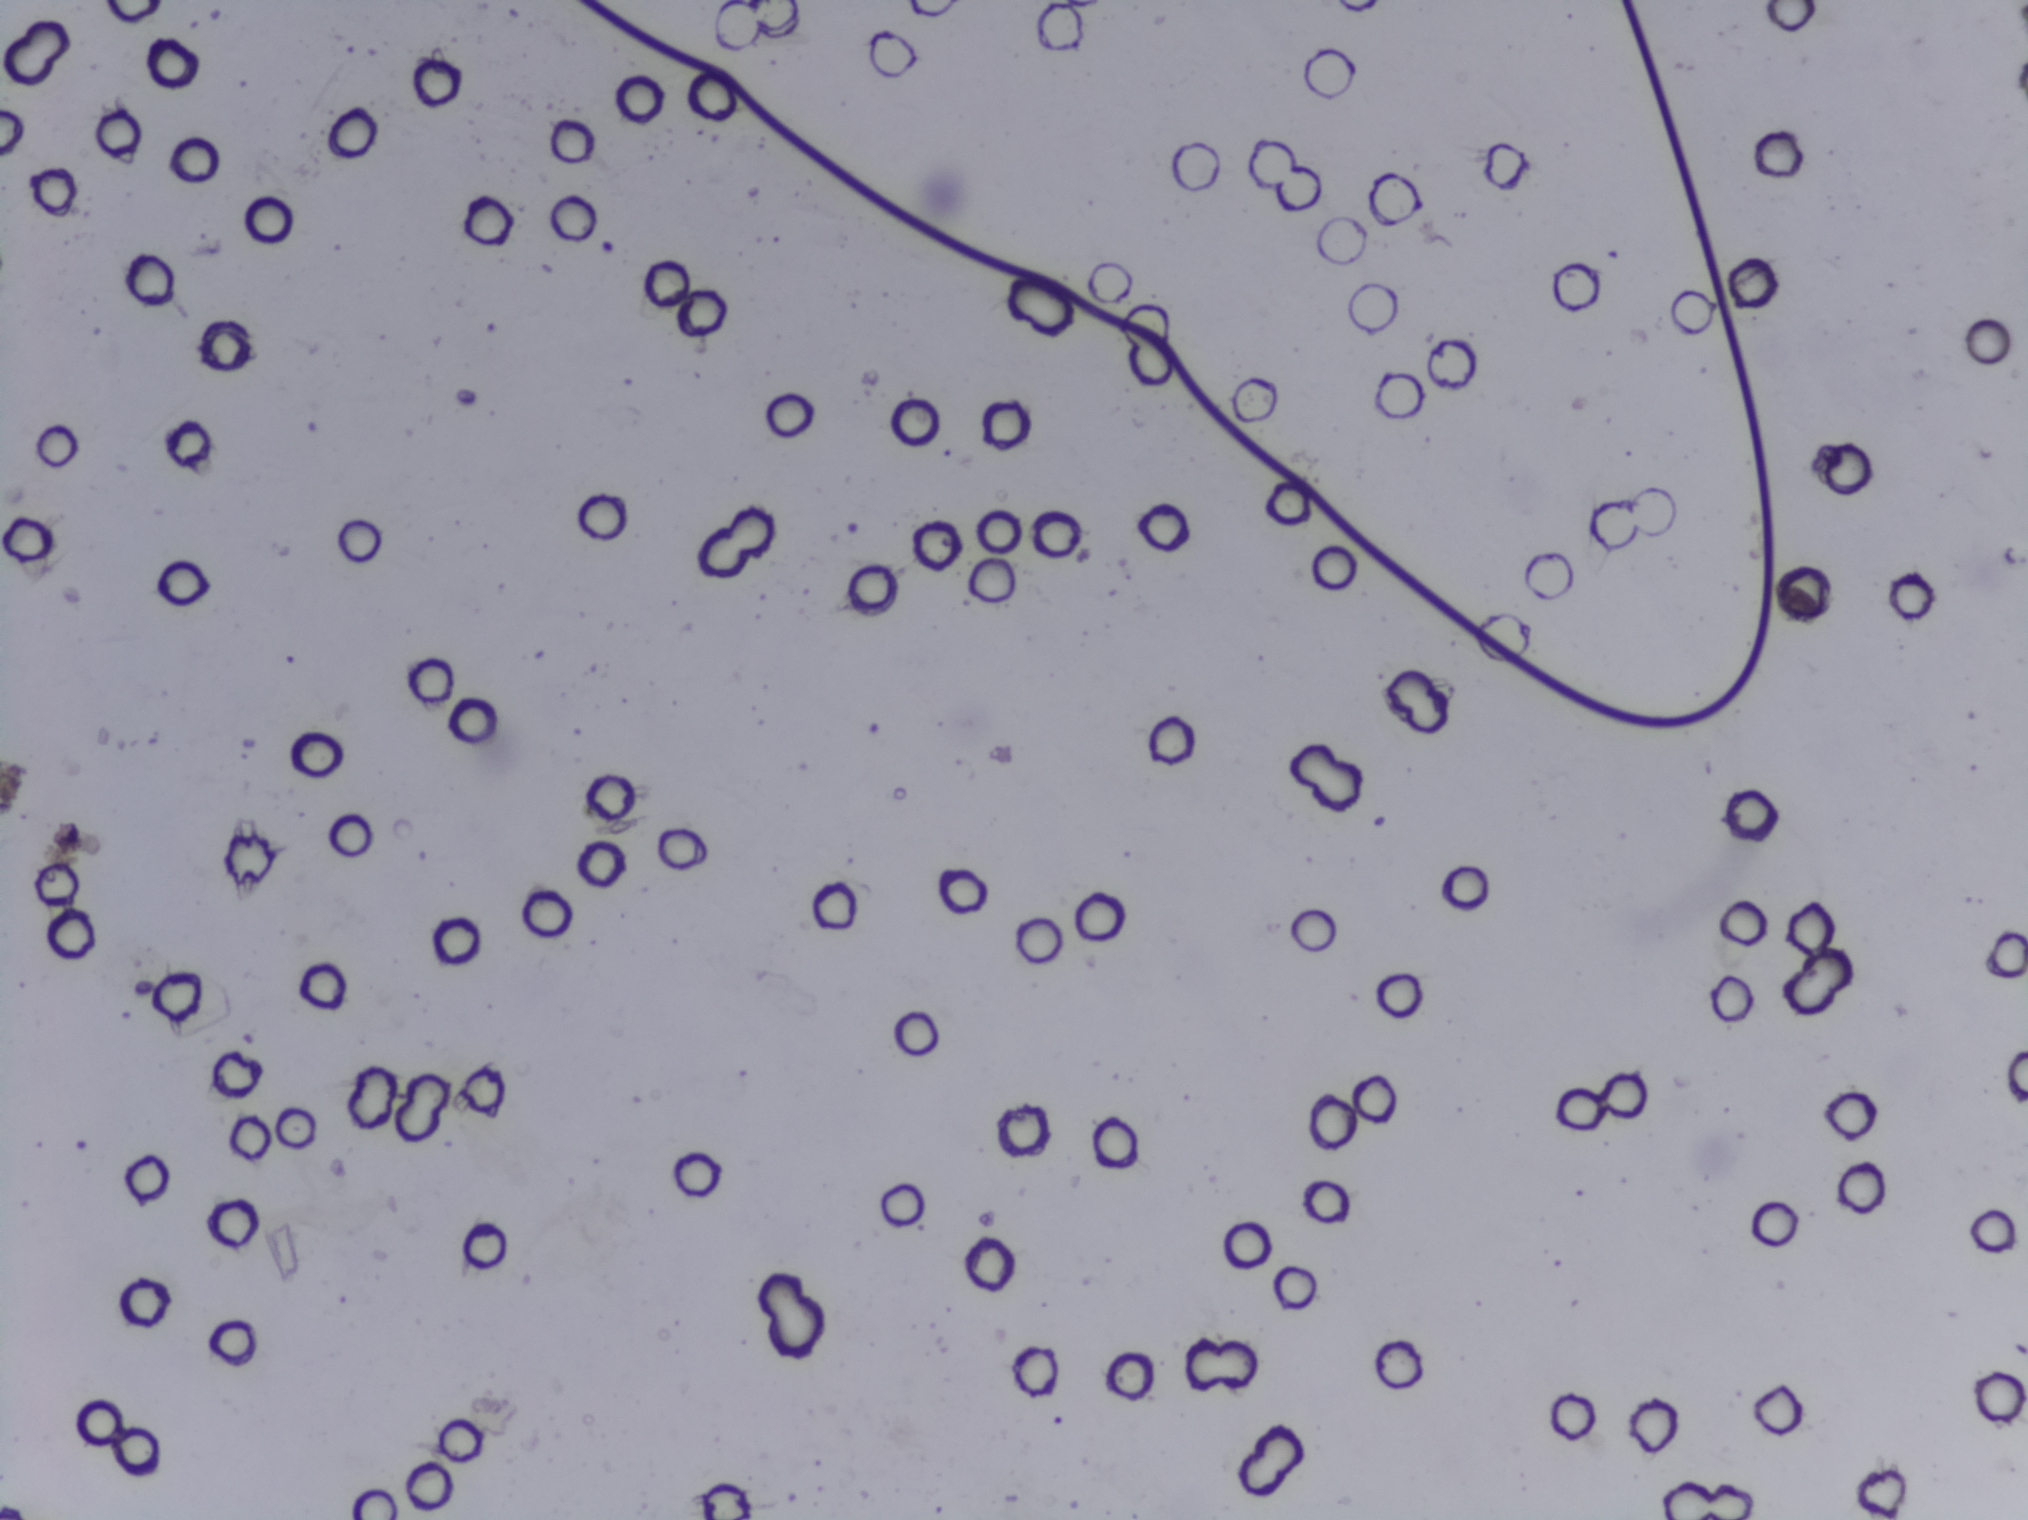
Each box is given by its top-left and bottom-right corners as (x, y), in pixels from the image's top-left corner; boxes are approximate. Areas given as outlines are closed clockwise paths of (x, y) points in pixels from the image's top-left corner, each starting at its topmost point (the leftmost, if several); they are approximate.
Schistosoma eggs: none outlined.
Photomicrograph of a urine filtration membrane, 4× objective.